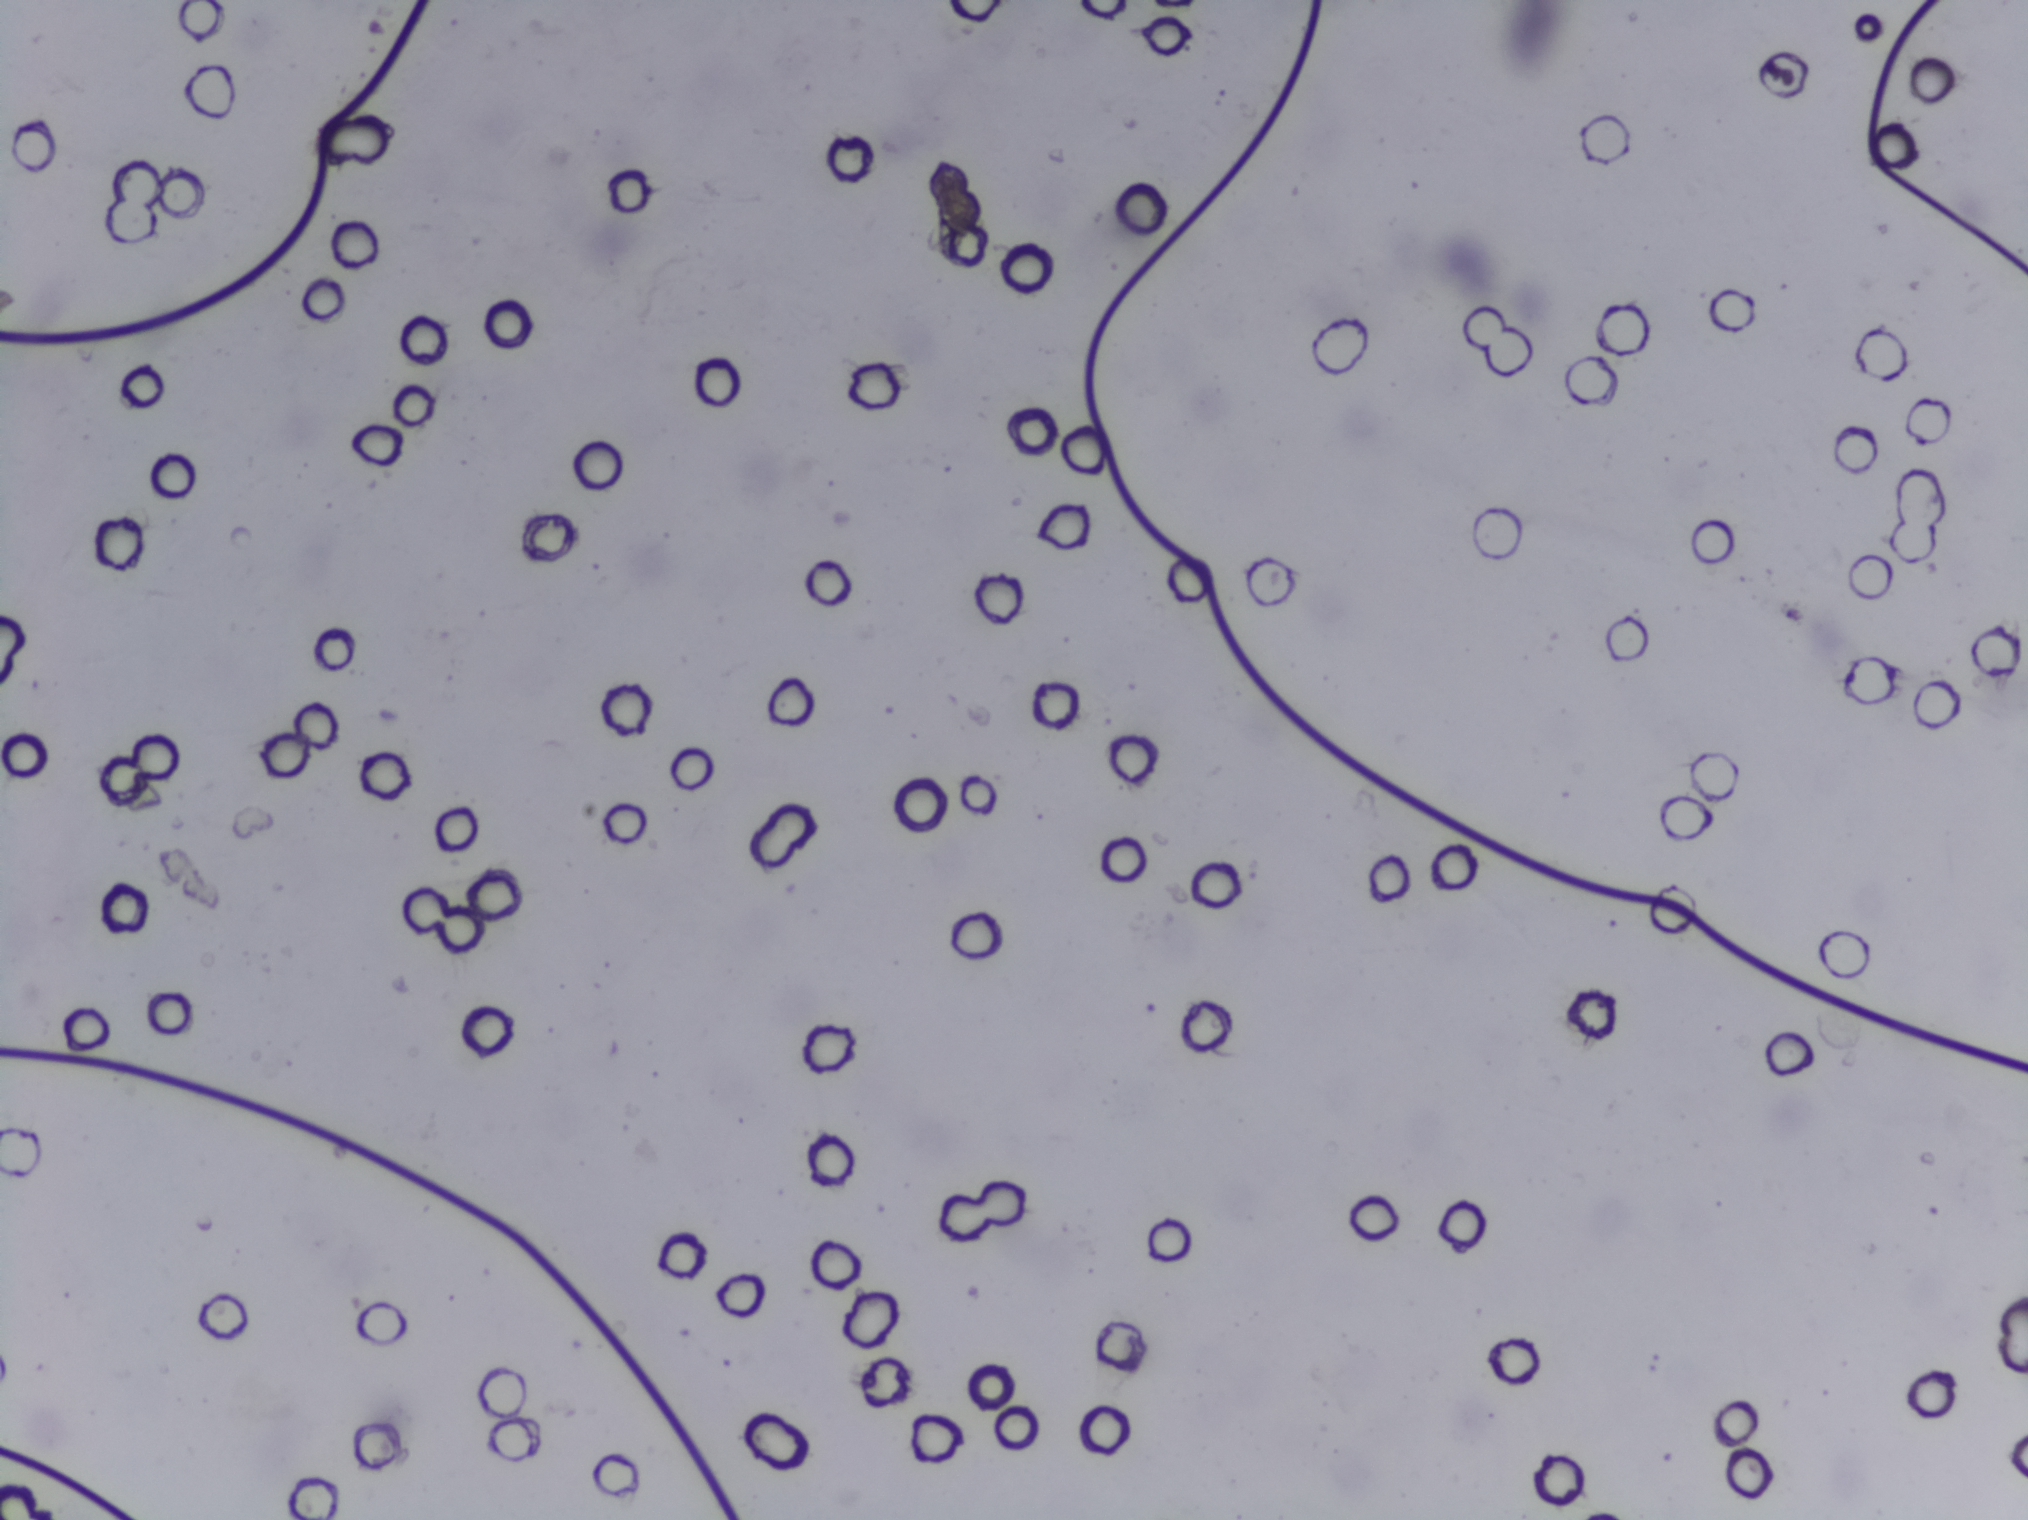
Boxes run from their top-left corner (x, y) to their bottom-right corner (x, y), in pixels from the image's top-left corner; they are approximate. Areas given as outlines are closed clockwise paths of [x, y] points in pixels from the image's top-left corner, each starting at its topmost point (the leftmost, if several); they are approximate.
No area of this image was outlined as a Schistosoma egg.
Photograph from an automated digital microscope: urine filter membrane, 4× objective. Field of view: about 1.5 mm wide and 1.1 mm high.